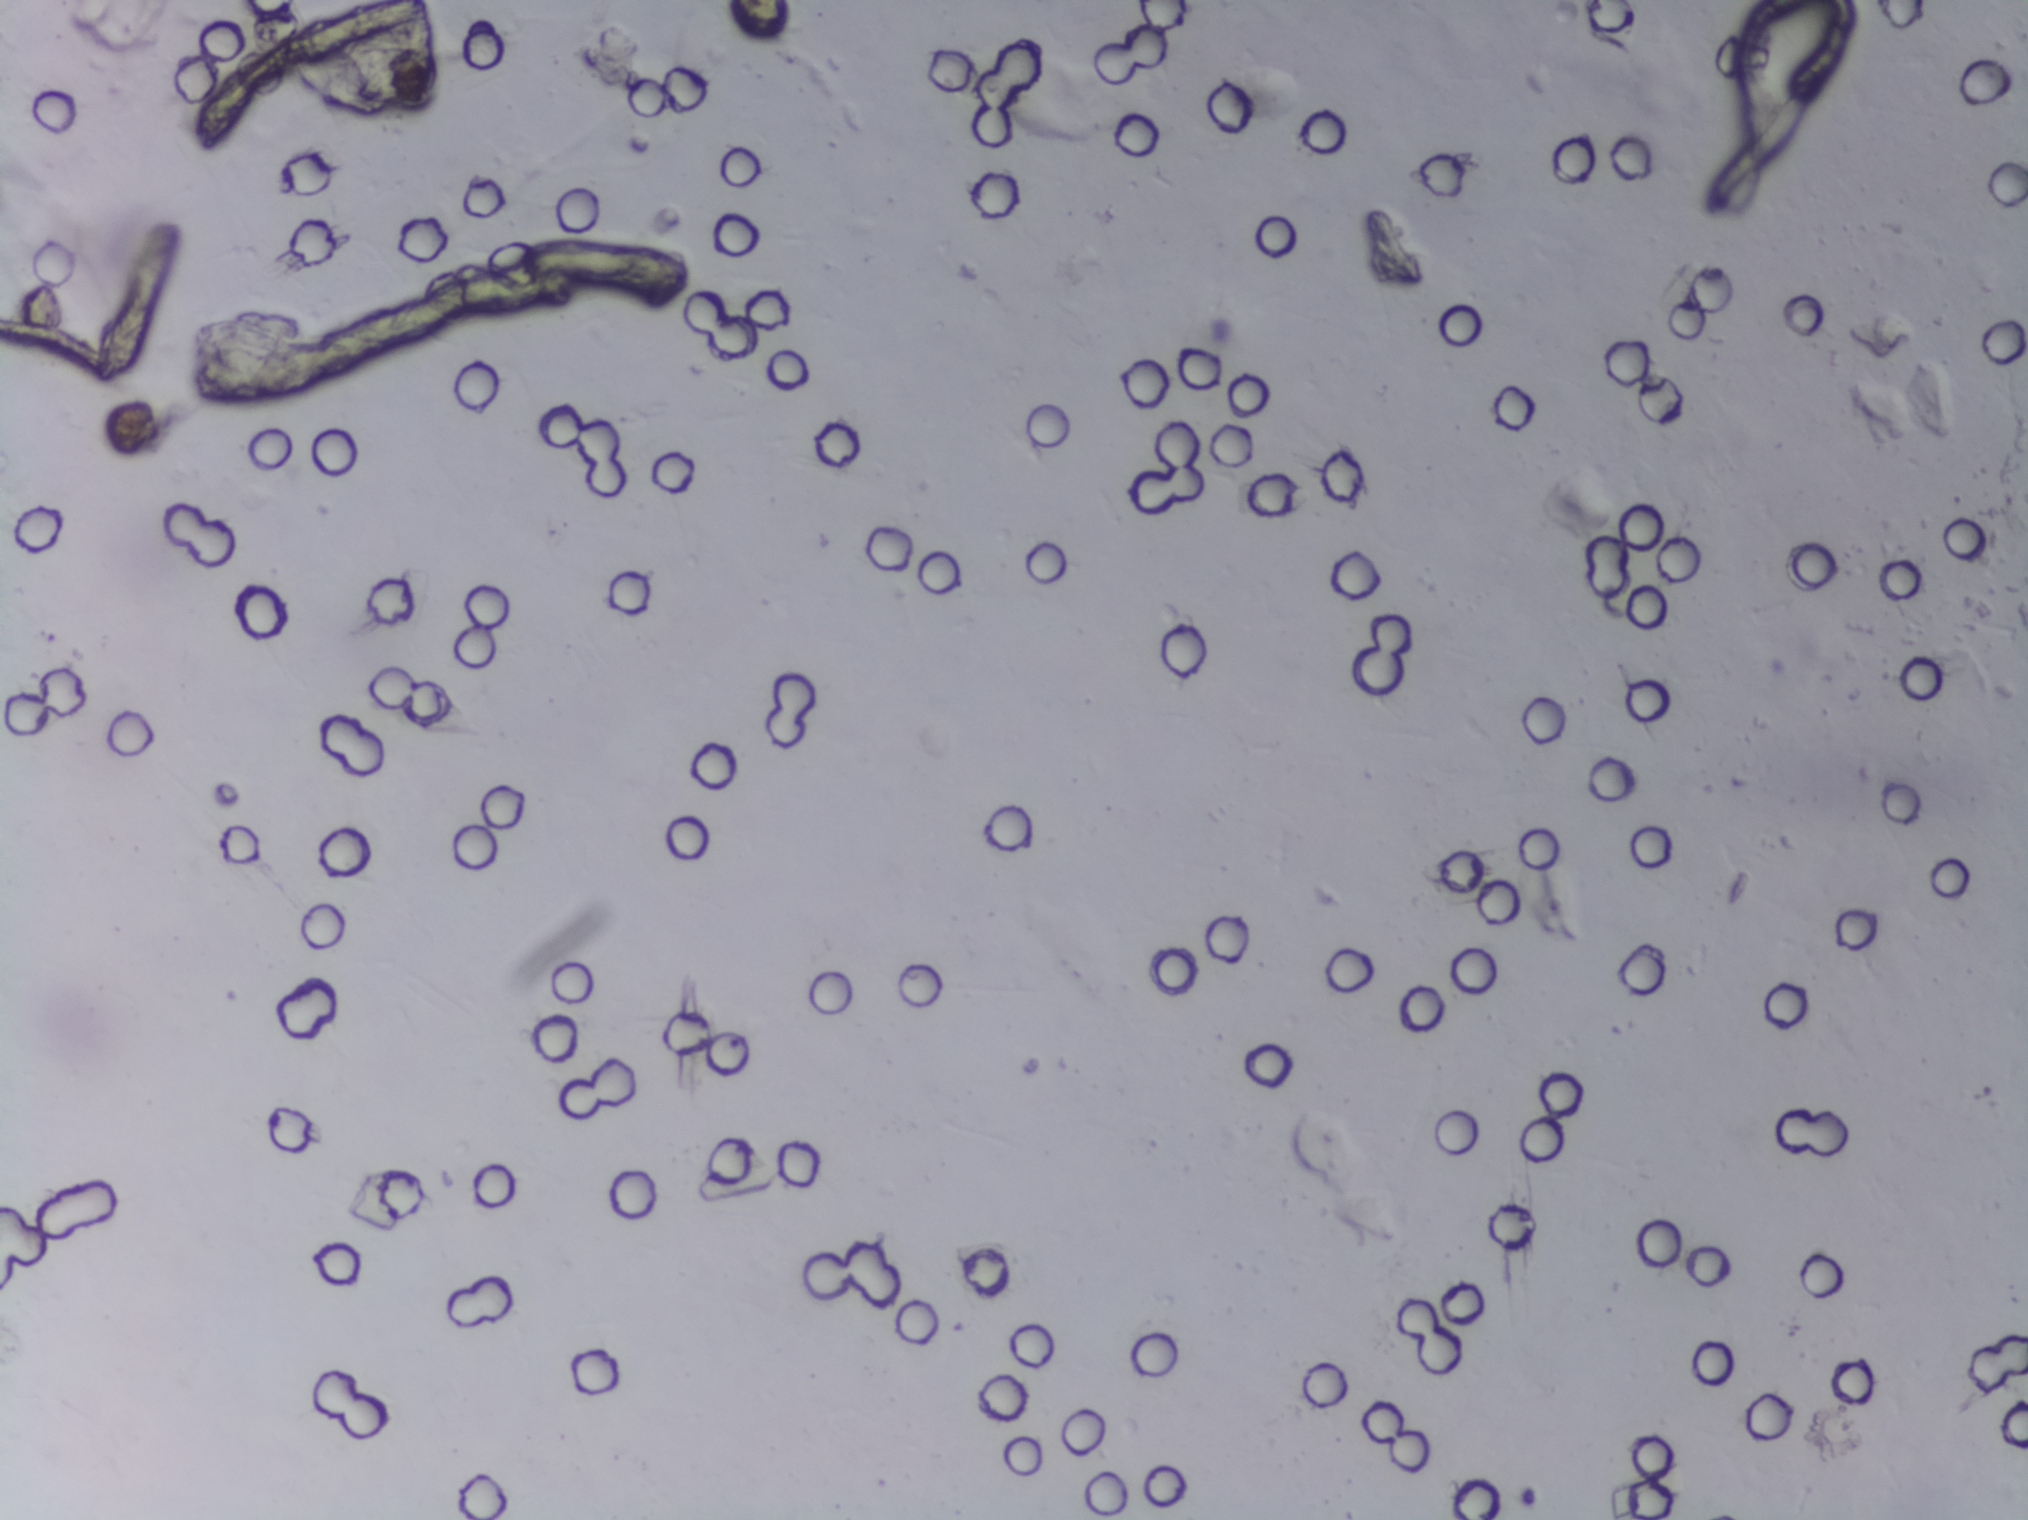
Photograph from an automated digital microscope: urine filter membrane, 4× objective. The field of view is about 1.5 mm × 1.1 mm.
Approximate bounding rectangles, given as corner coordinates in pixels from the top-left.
The expert annotation marks no Schistosoma egg in this field of view.